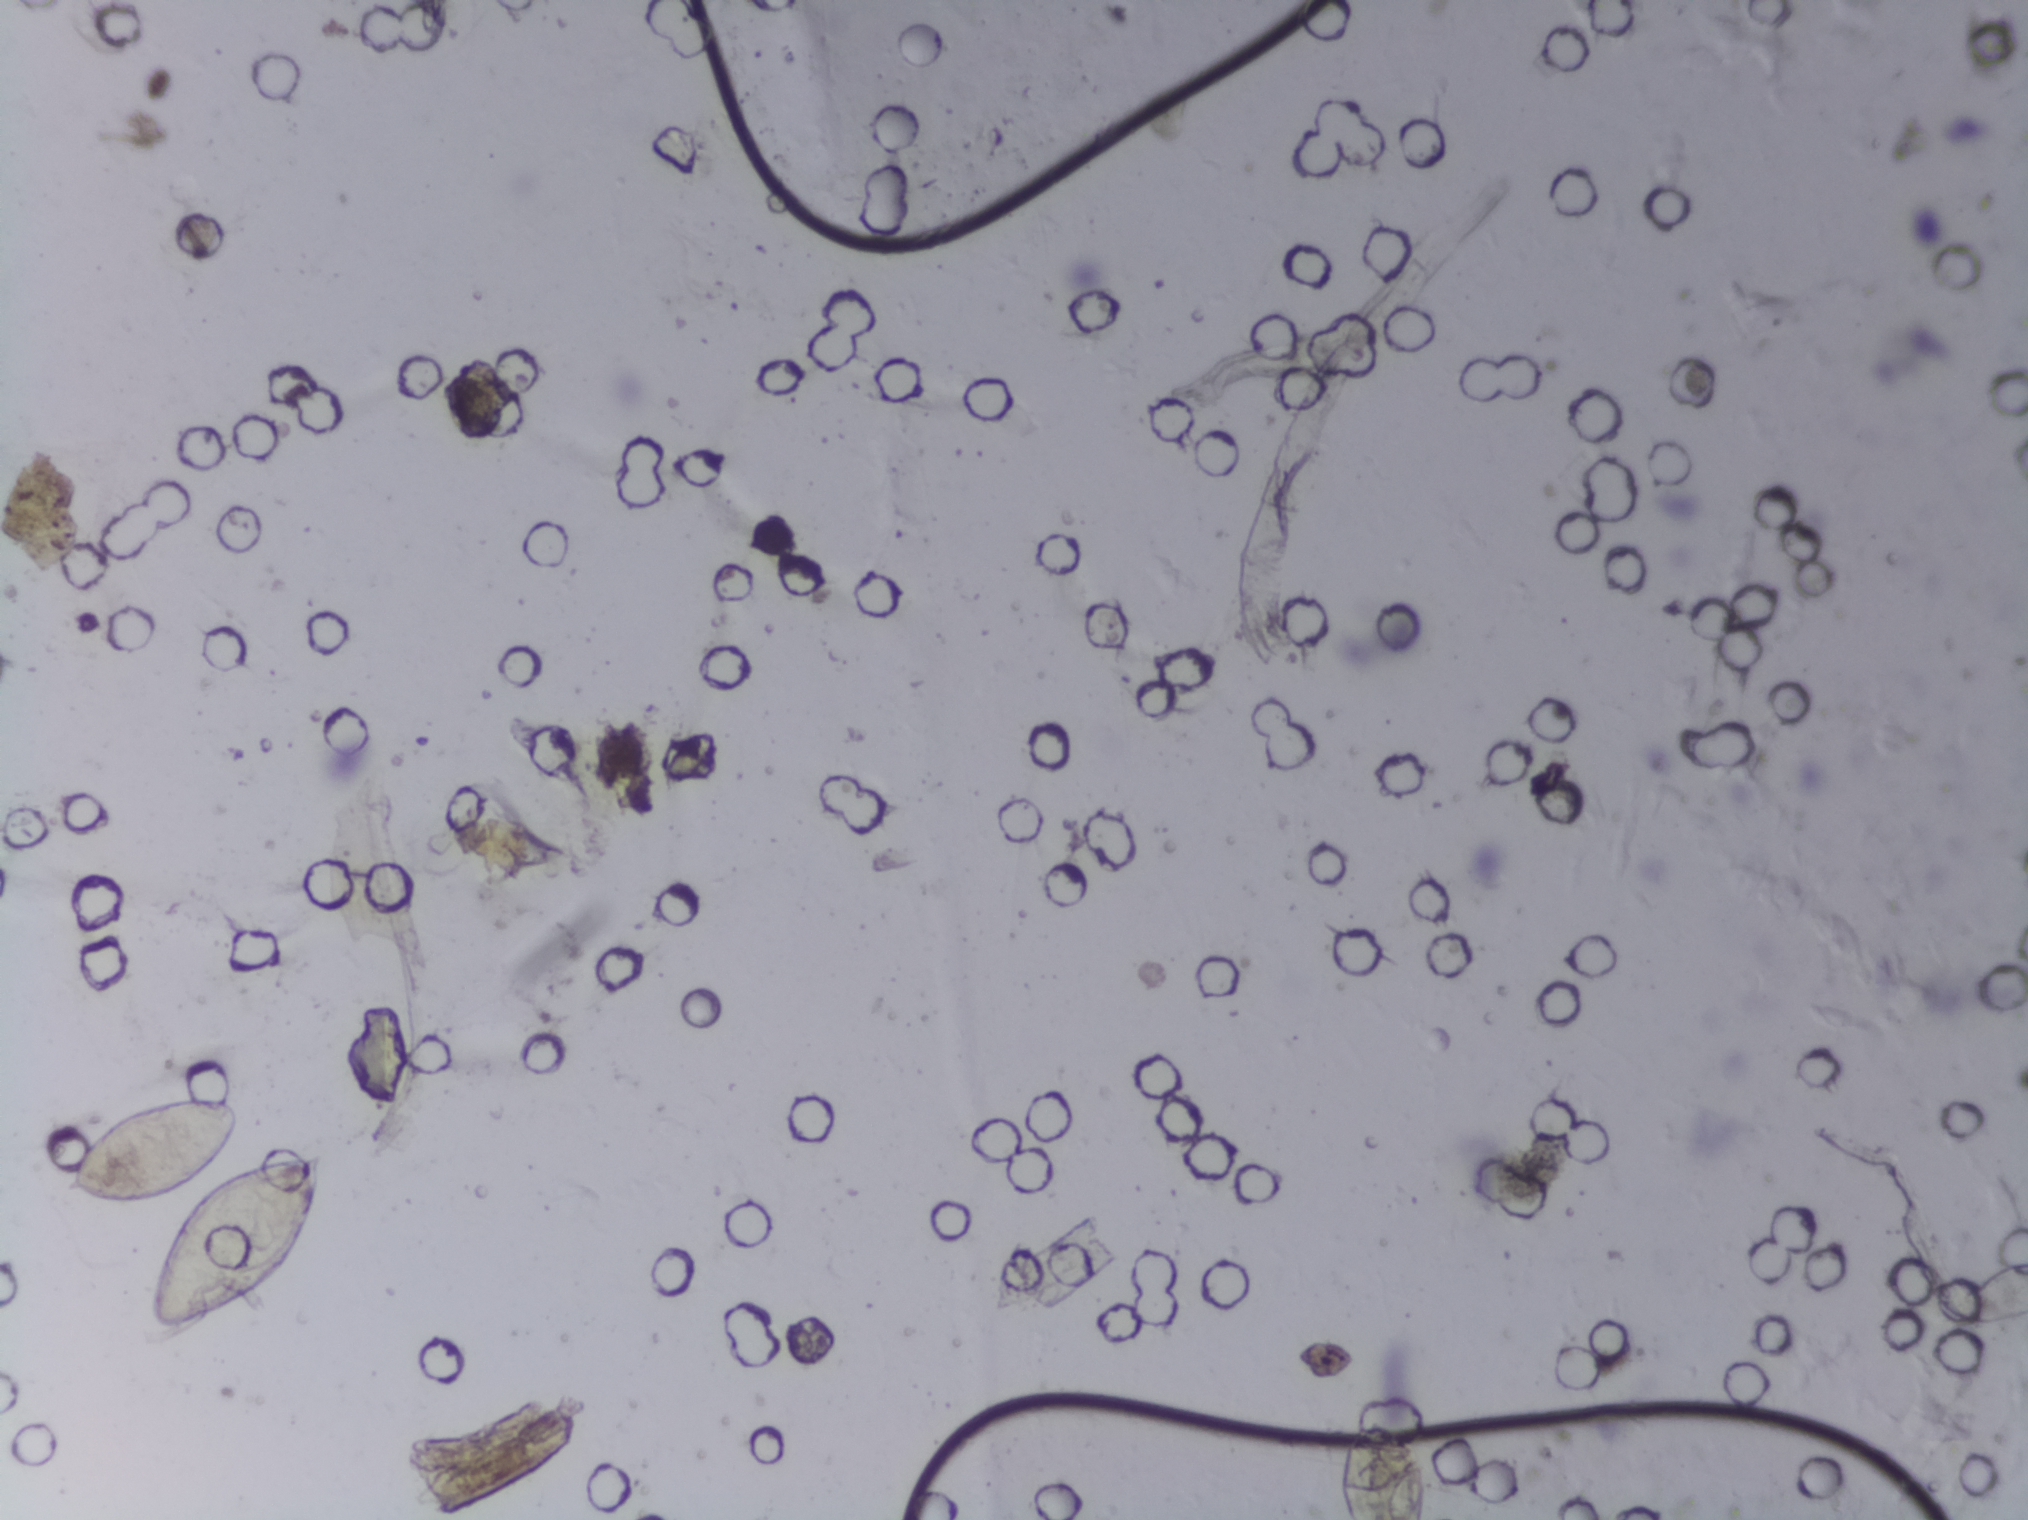
Urine filter membrane photographed through a 4× microscope objective. Field of view: about 1.5 mm wide and 1.1 mm high.
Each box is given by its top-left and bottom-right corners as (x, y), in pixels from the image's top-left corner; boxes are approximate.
Findings: two areas outlined as Schistosoma eggs. Locations: top-left (60, 1090), bottom-right (324, 1329); top-left (1336, 1417), bottom-right (1427, 1519) (reaching the bottom edge of the frame). Eggs that touch can end up inside the same outlined area.